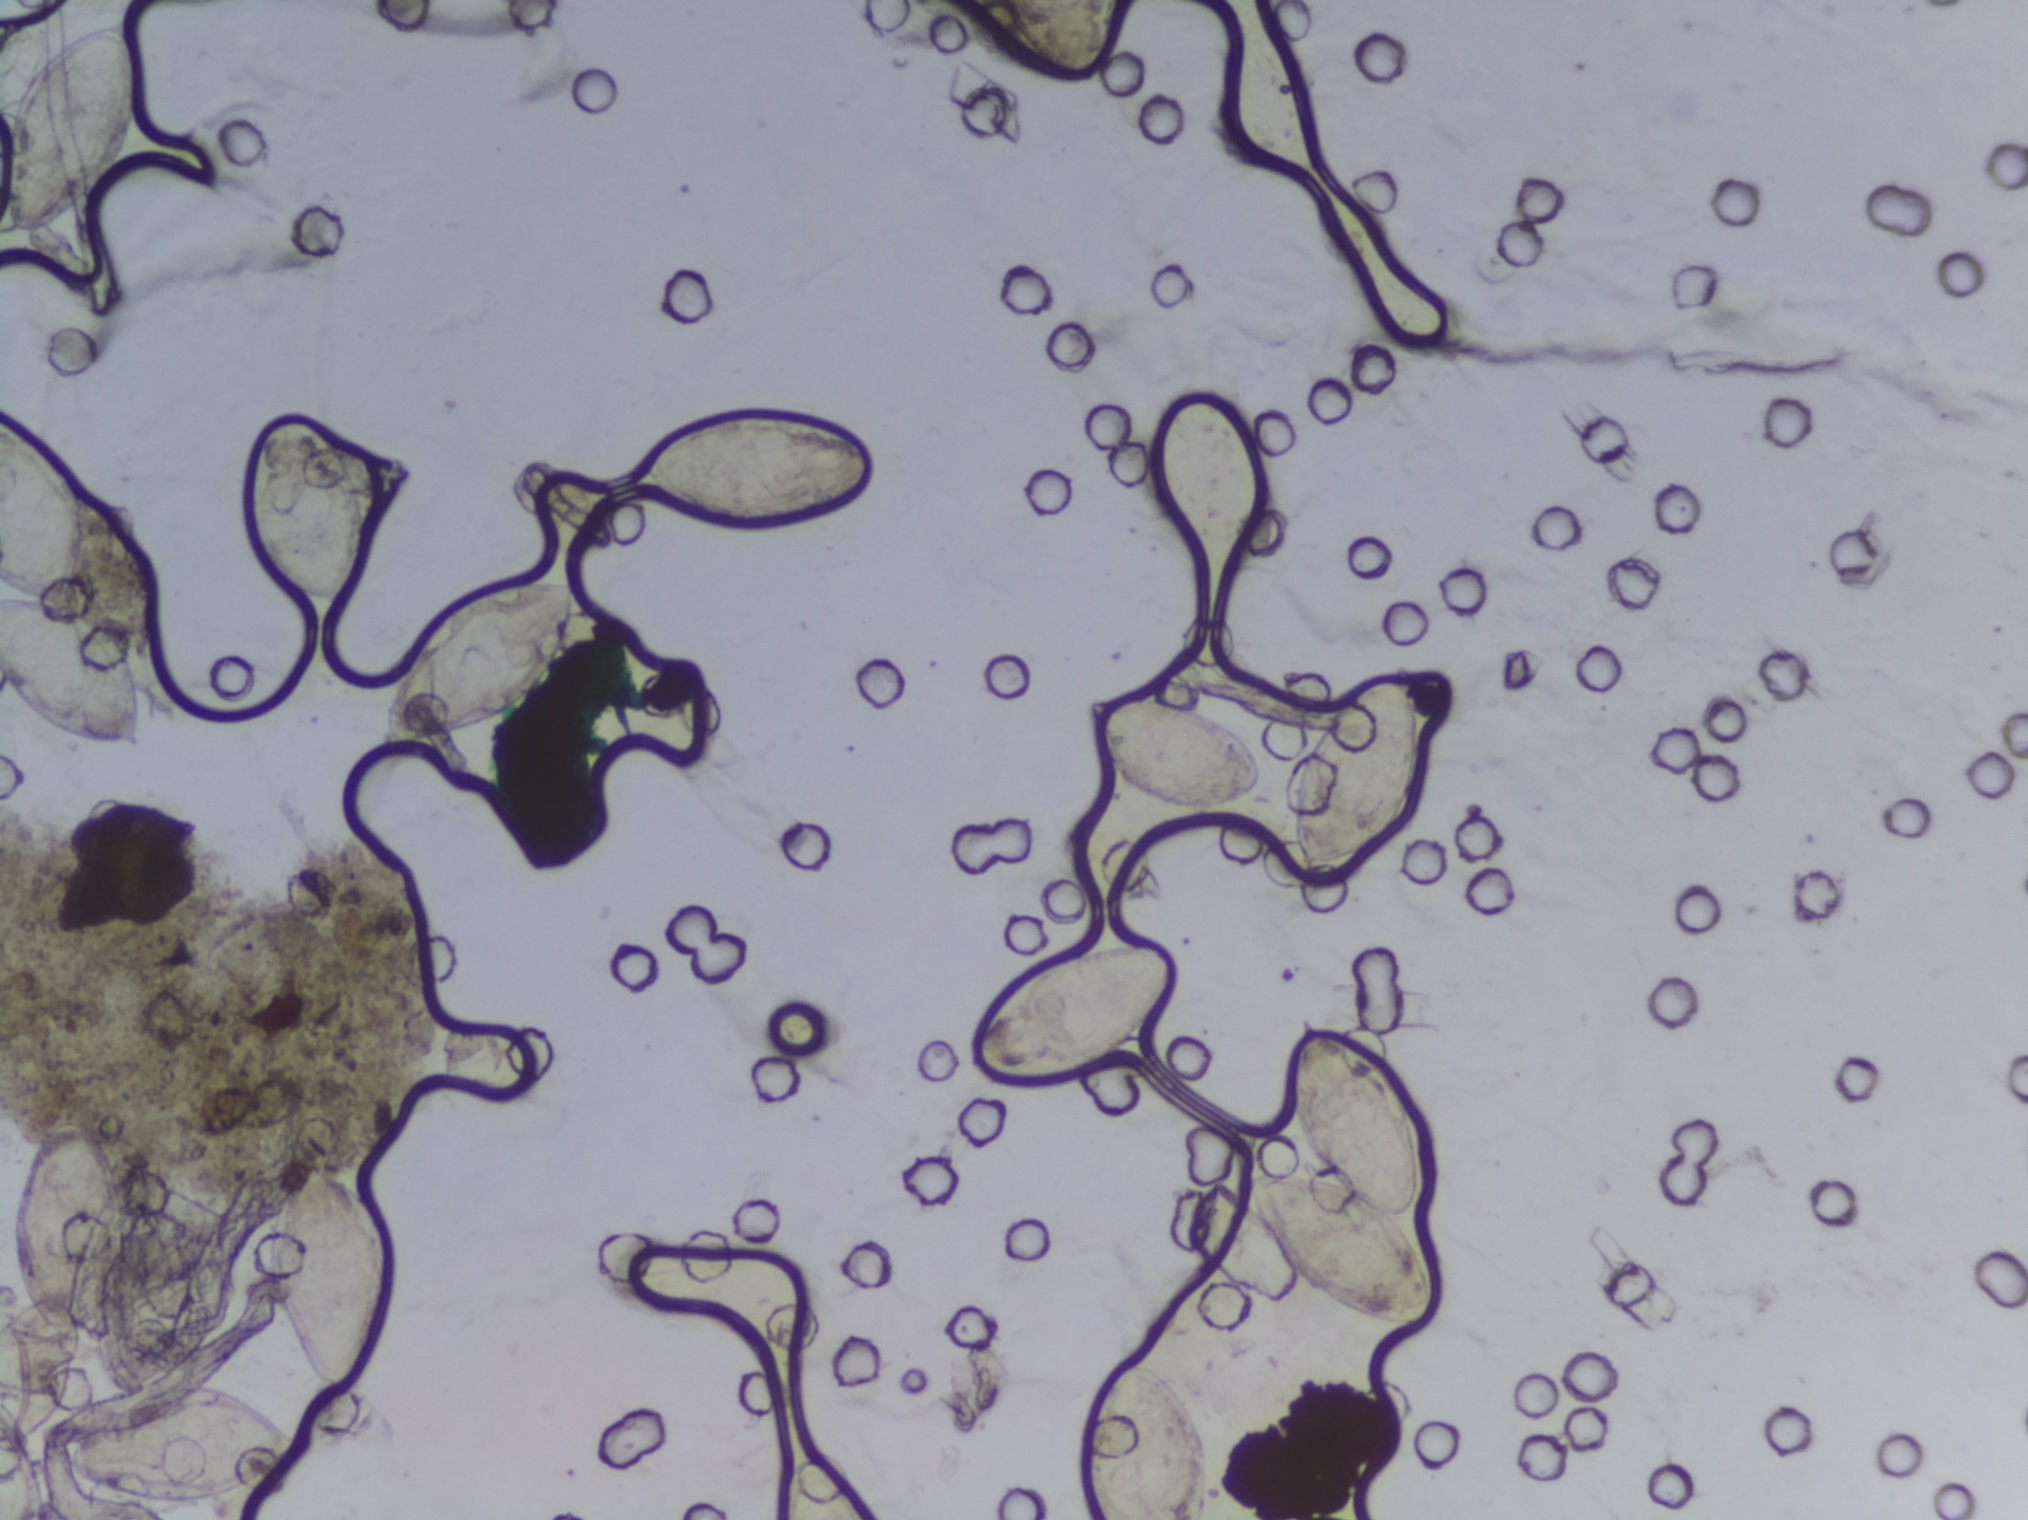
Urine filter membrane photographed through a 4× microscope objective.
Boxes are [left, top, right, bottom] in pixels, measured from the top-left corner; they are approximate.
Schistosoma eggs, outlined areas: [0, 15, 145, 242] (reaching the left edge of the frame); [0, 412, 143, 752] (reaching the left edge of the frame); [0, 1076, 134, 1519] (reaching the left and bottom edges of the frame); [56, 1380, 304, 1504]; [245, 417, 368, 616]; [268, 1158, 395, 1399]; [377, 575, 583, 746]; [640, 410, 872, 527]; [784, 1454, 869, 1519] (reaching the bottom edge of the frame); [965, 941, 1175, 1090]; [997, 0, 1118, 77] (reaching the top edge of the frame); [1083, 689, 1262, 812]; [1085, 1360, 1211, 1519] (reaching the bottom edge of the frame); [1247, 1014, 1439, 1336]; [1292, 670, 1421, 882]. About 10% of the image's pixels are marked (the marked pixels themselves, not the boxes around them). A single outlined area may contain several eggs.